Photomicrograph of a urine filtration membrane, 4× objective.
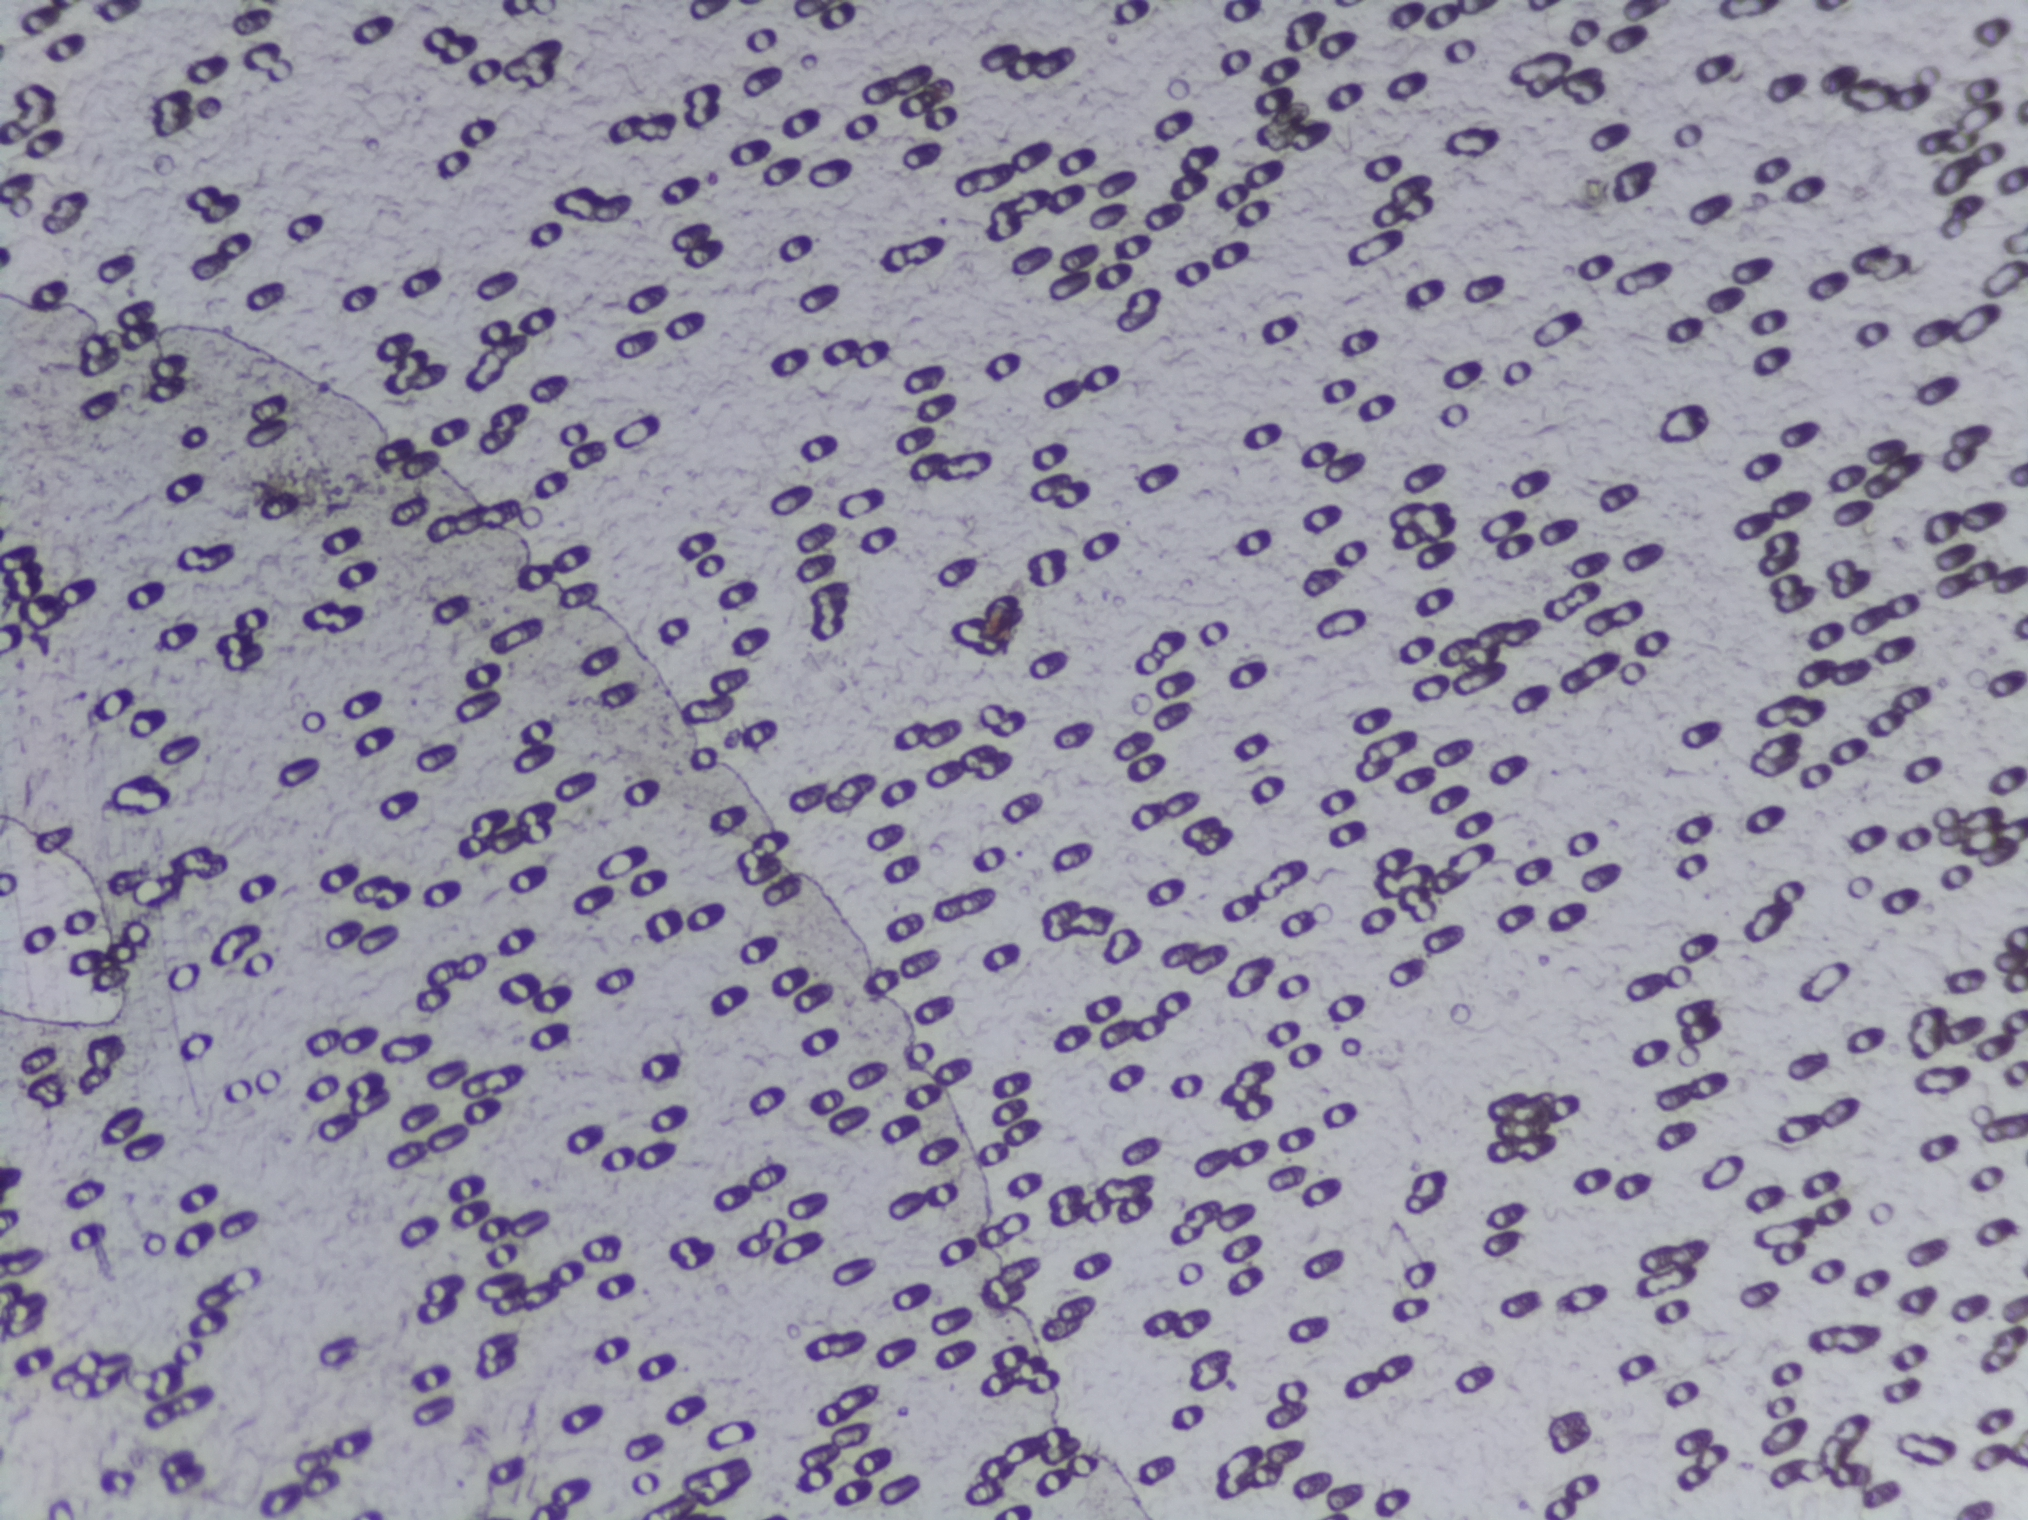
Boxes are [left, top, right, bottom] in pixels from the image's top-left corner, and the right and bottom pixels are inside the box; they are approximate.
No area of this image was outlined as a Schistosoma egg.